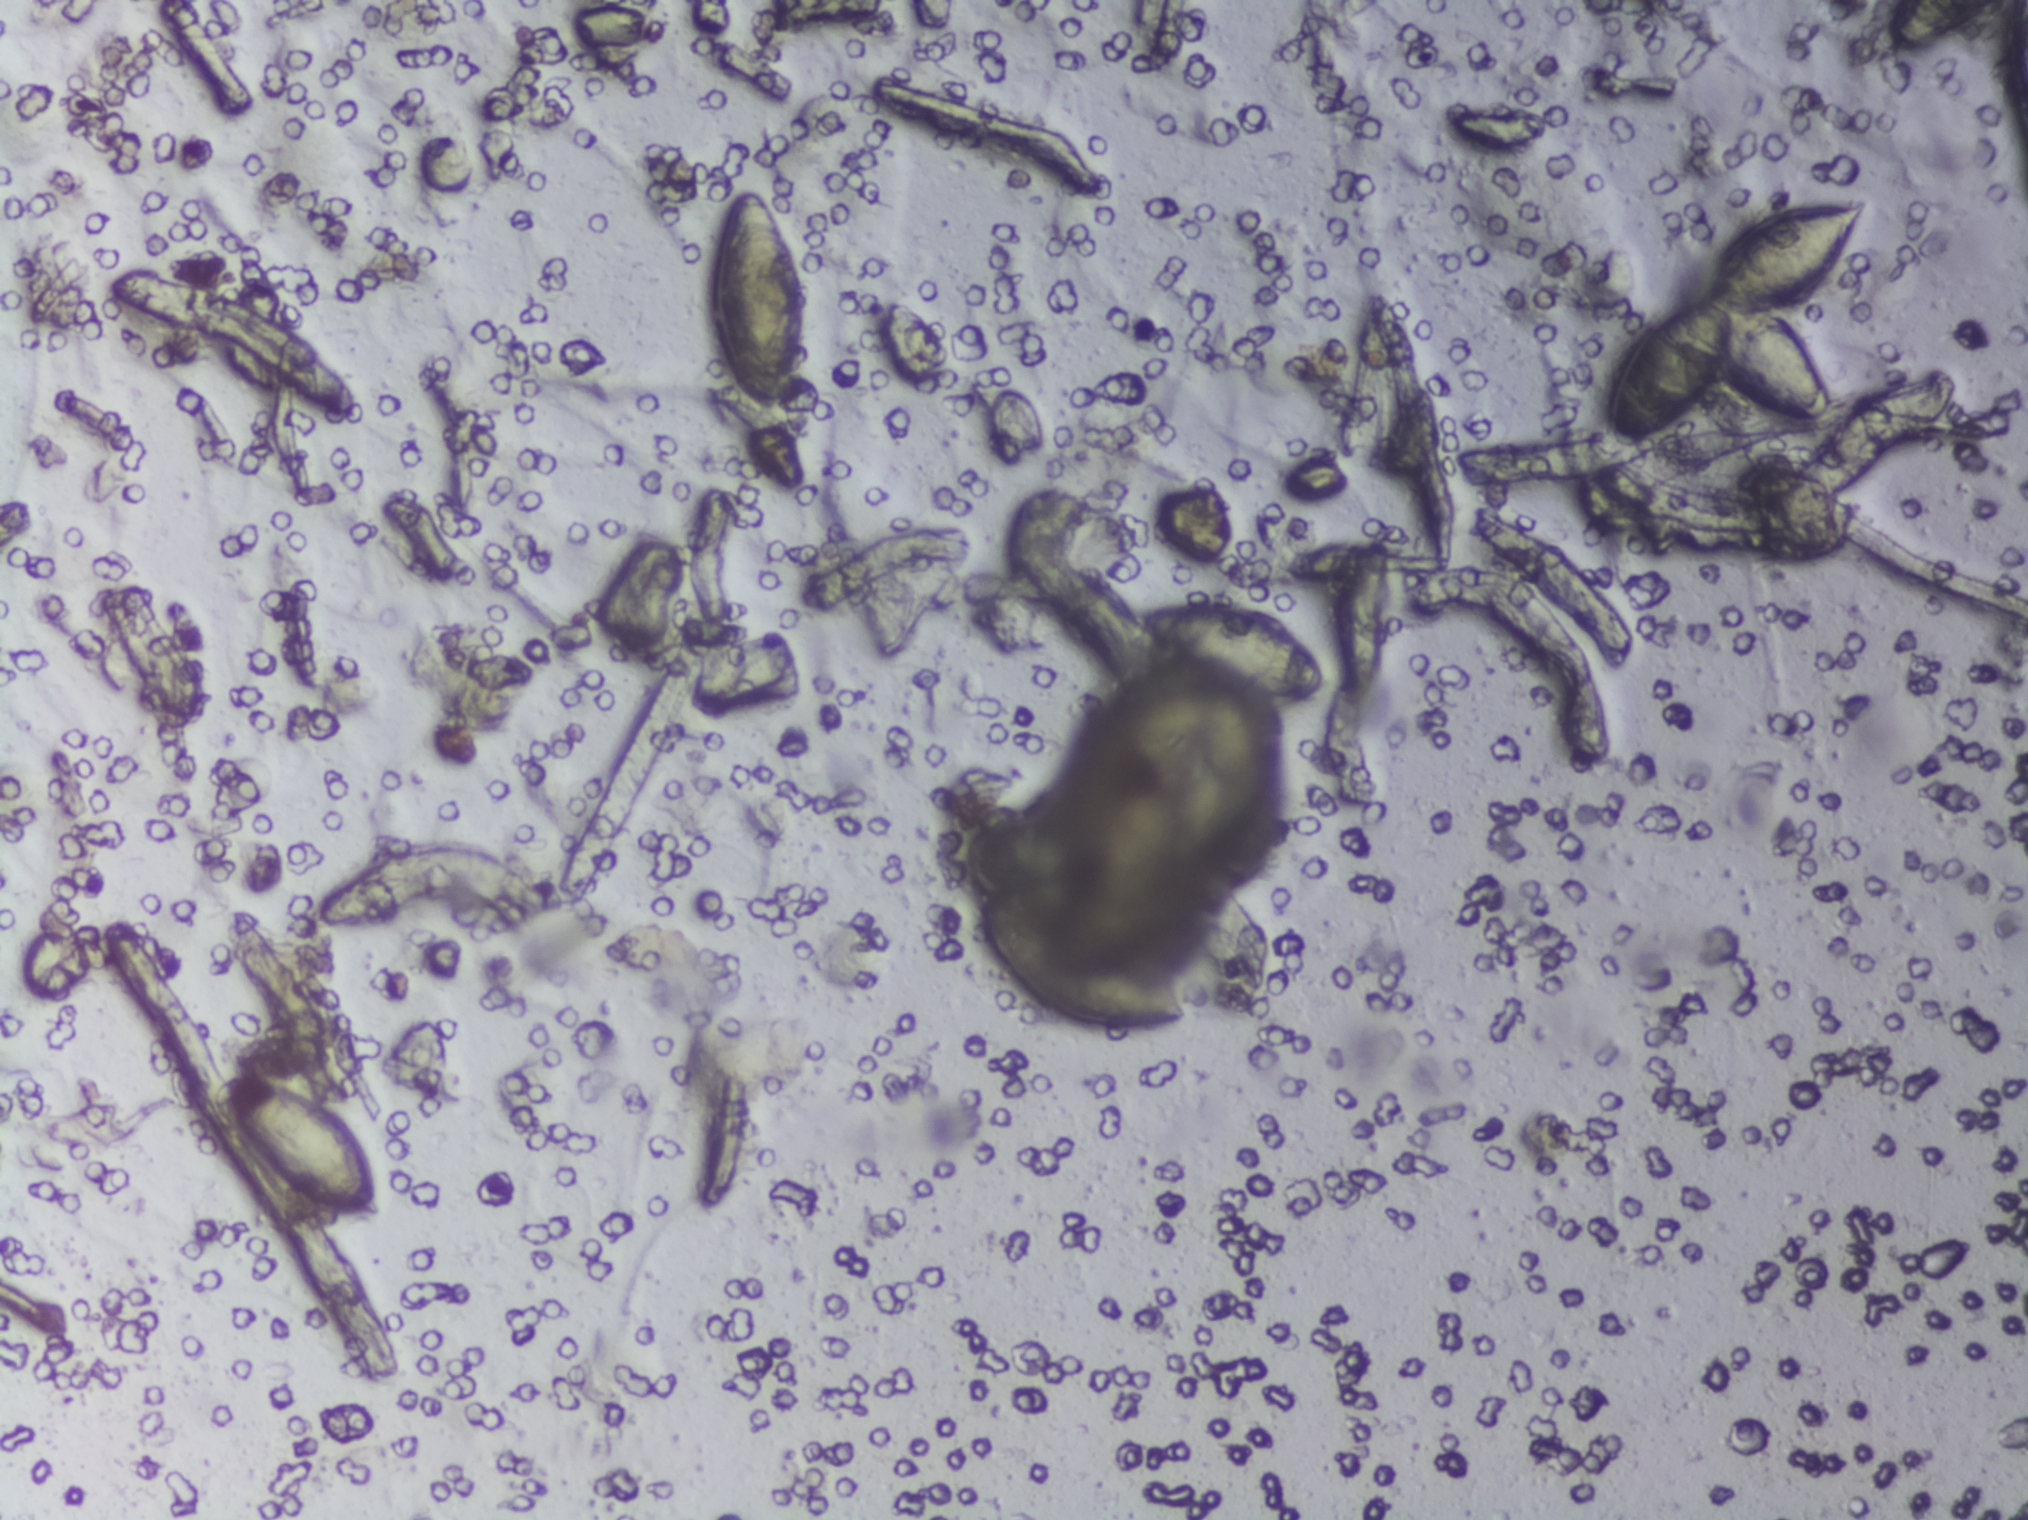
Photomicrograph of a urine filtration membrane, 4× objective.
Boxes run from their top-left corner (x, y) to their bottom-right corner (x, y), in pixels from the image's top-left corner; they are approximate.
Areas outlined as Schistosoma eggs: (216, 1072) to (390, 1230); (704, 184) to (814, 420); (976, 883) to (1189, 1031); (1135, 599) to (1329, 704); (1608, 195) to (1870, 452); (1888, 0) to (1996, 52) (reaching the top edge of the frame). A single outlined area may contain several eggs.